Photograph from an automated digital microscope: urine filter membrane, 4× objective. Field of view: about 1.5 mm wide and 1.1 mm high.
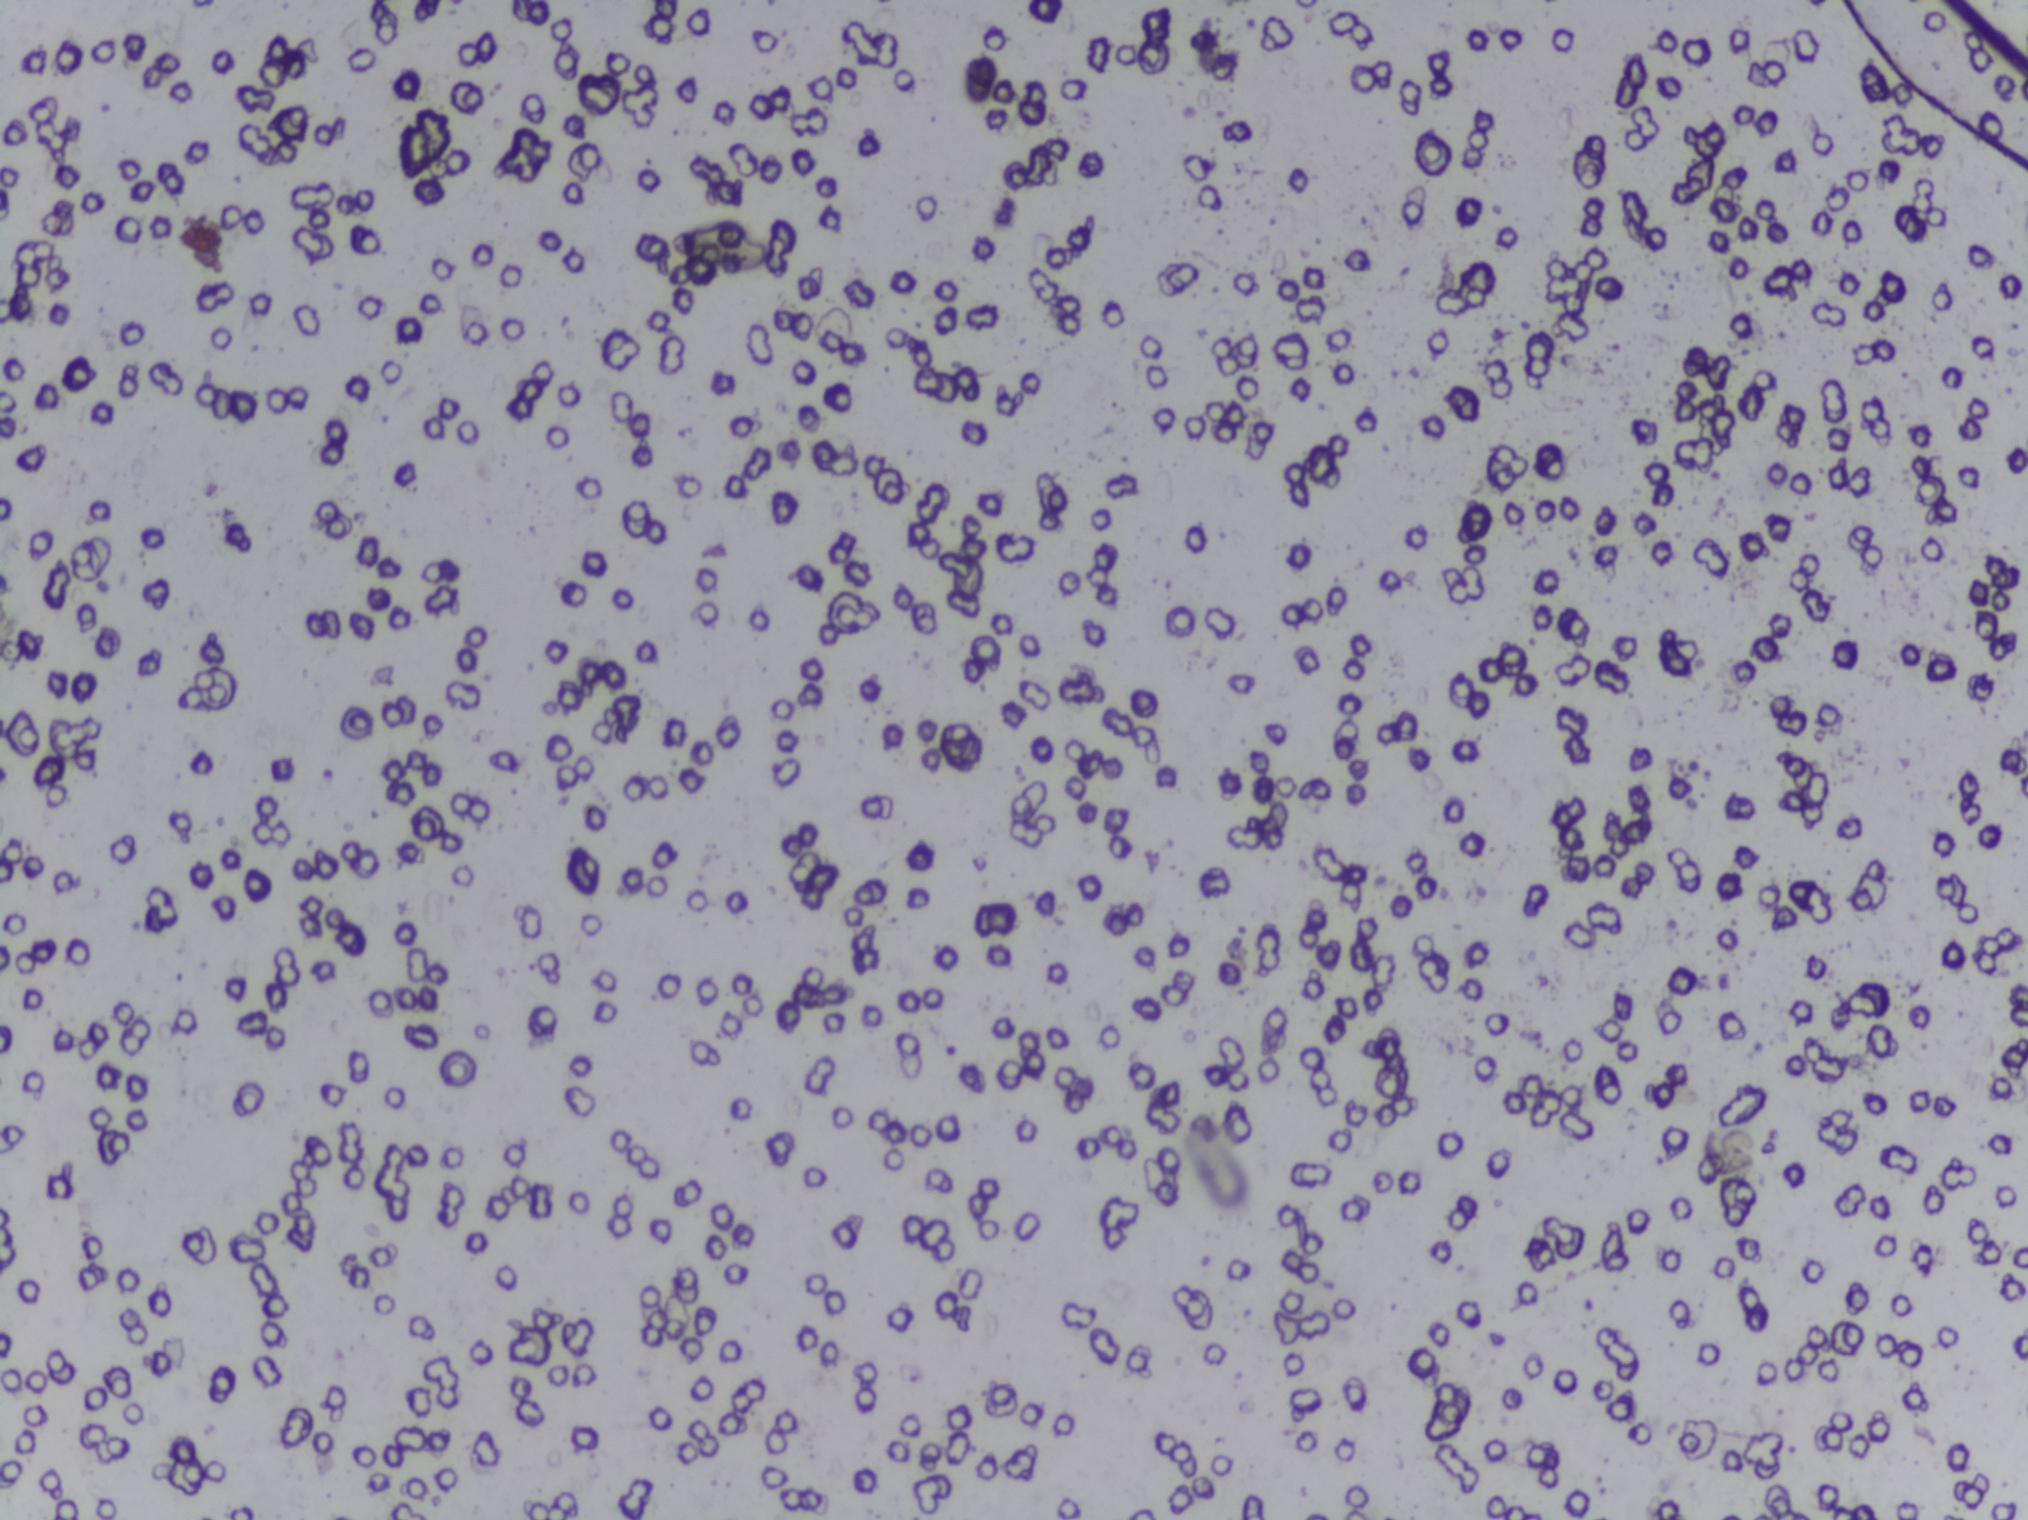
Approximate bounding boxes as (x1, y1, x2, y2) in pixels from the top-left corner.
No area of this image was outlined as a Schistosoma egg.